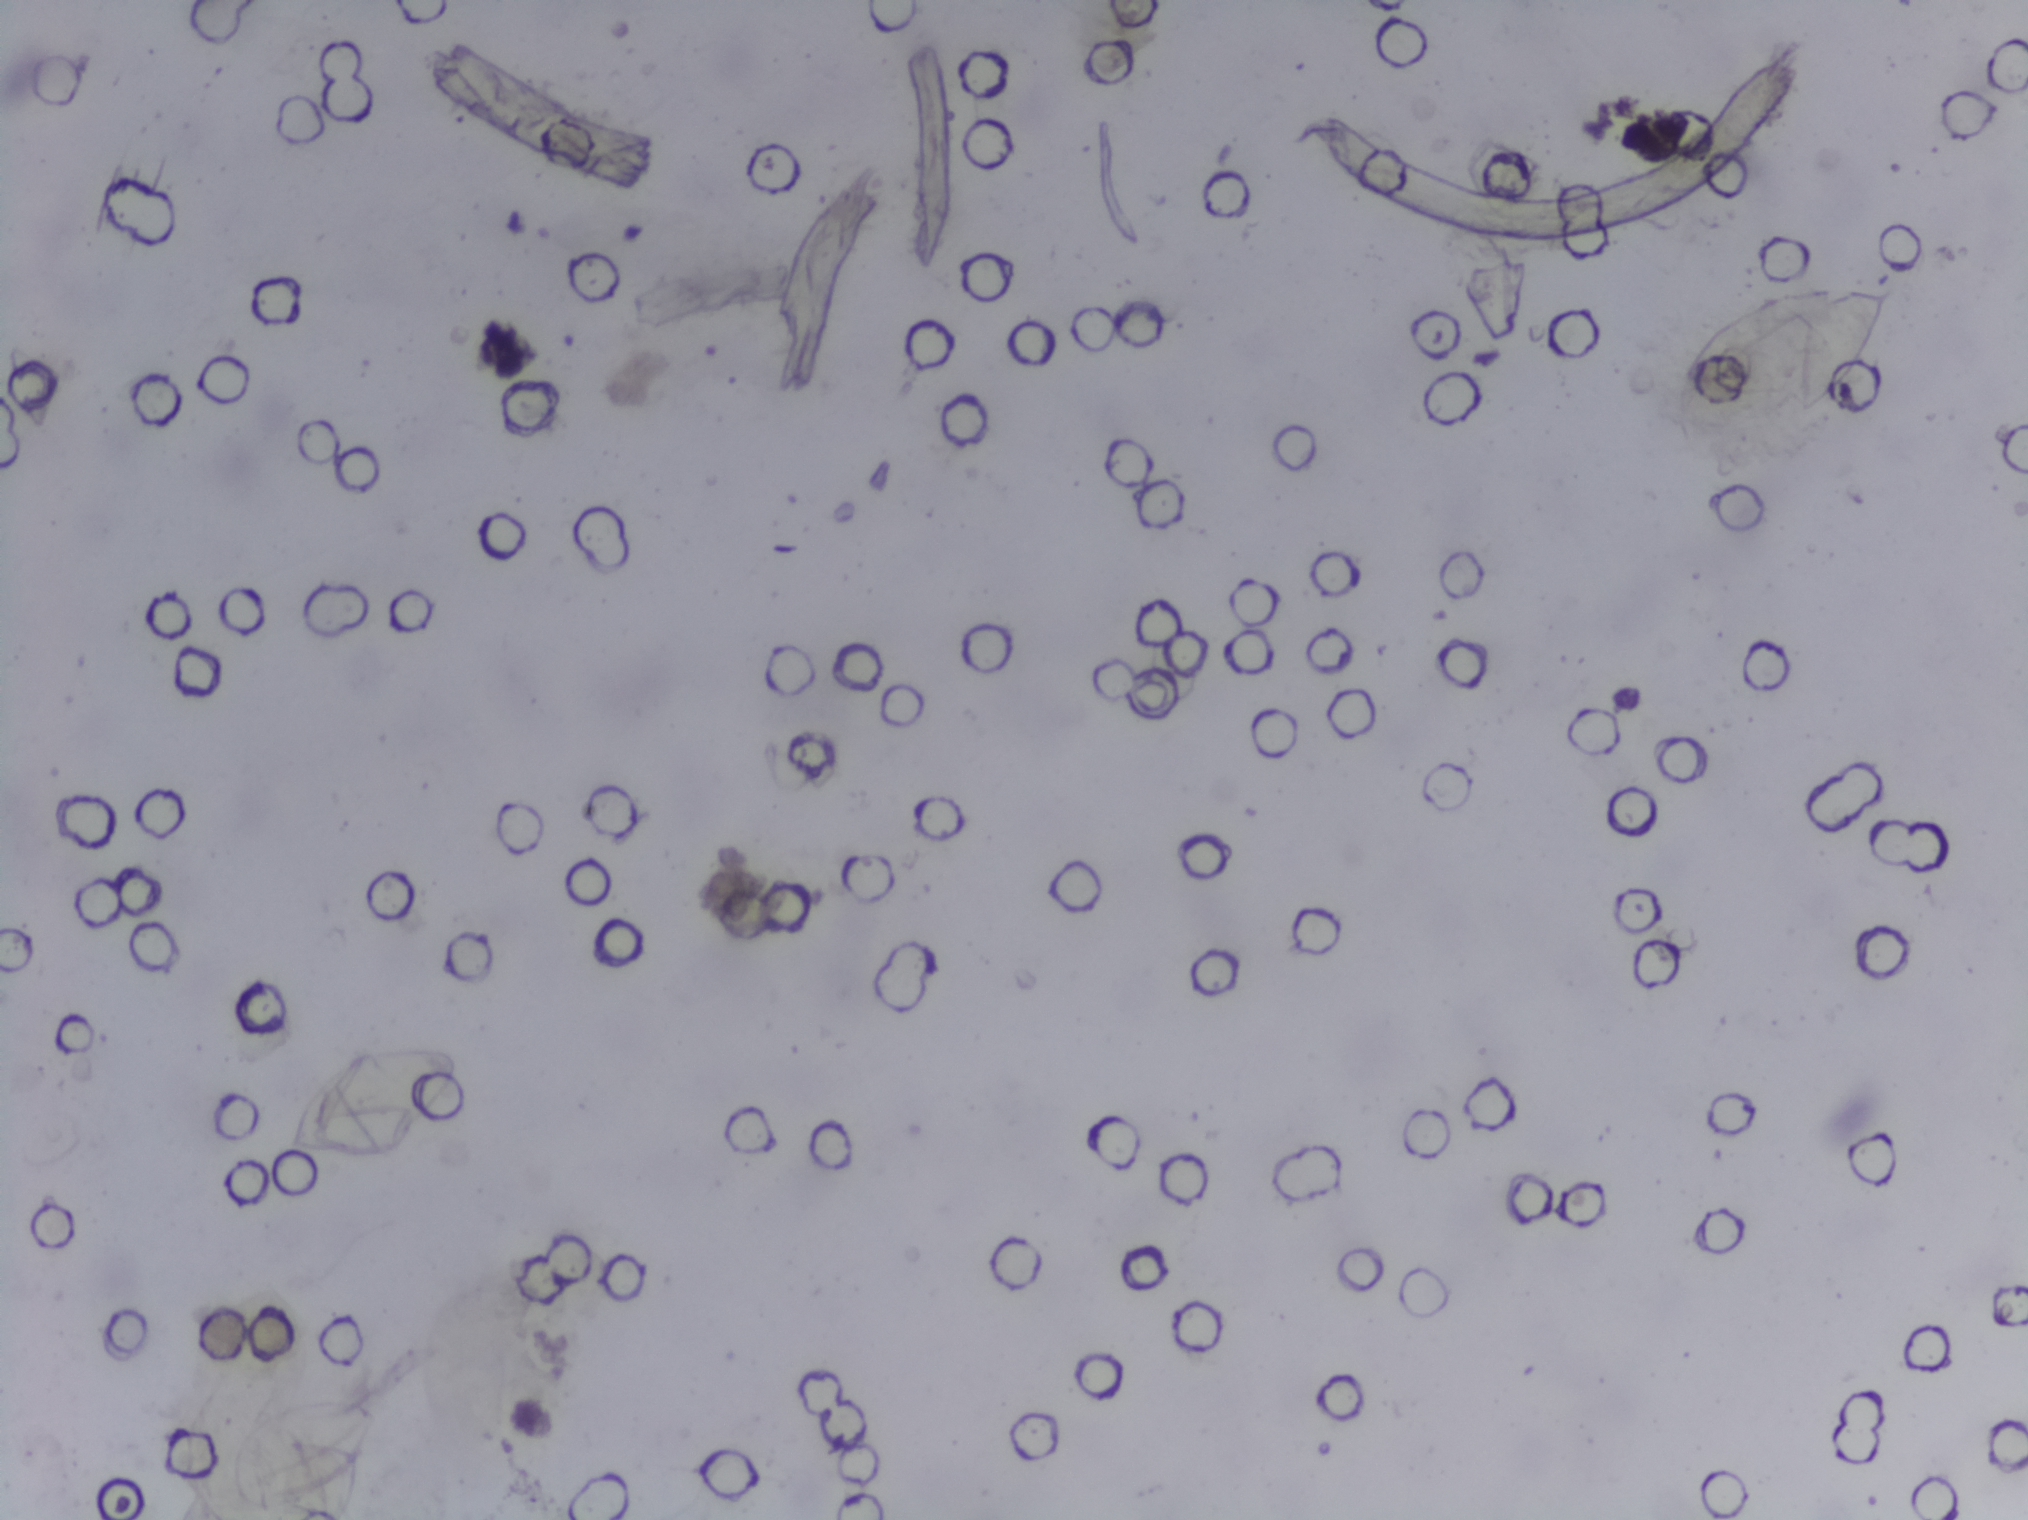
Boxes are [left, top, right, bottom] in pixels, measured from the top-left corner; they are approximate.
Schistosoma eggs are outlined in the expert annotation at [226, 1395, 389, 1509]; [282, 1045, 461, 1161]; [1659, 280, 1901, 440]. Marked pixels, not the boxes around them: about 1.7% of the image. An outlined area can hold more than one egg.
Microscope photograph (4× objective) of a membrane that a urine sample was filtered through.